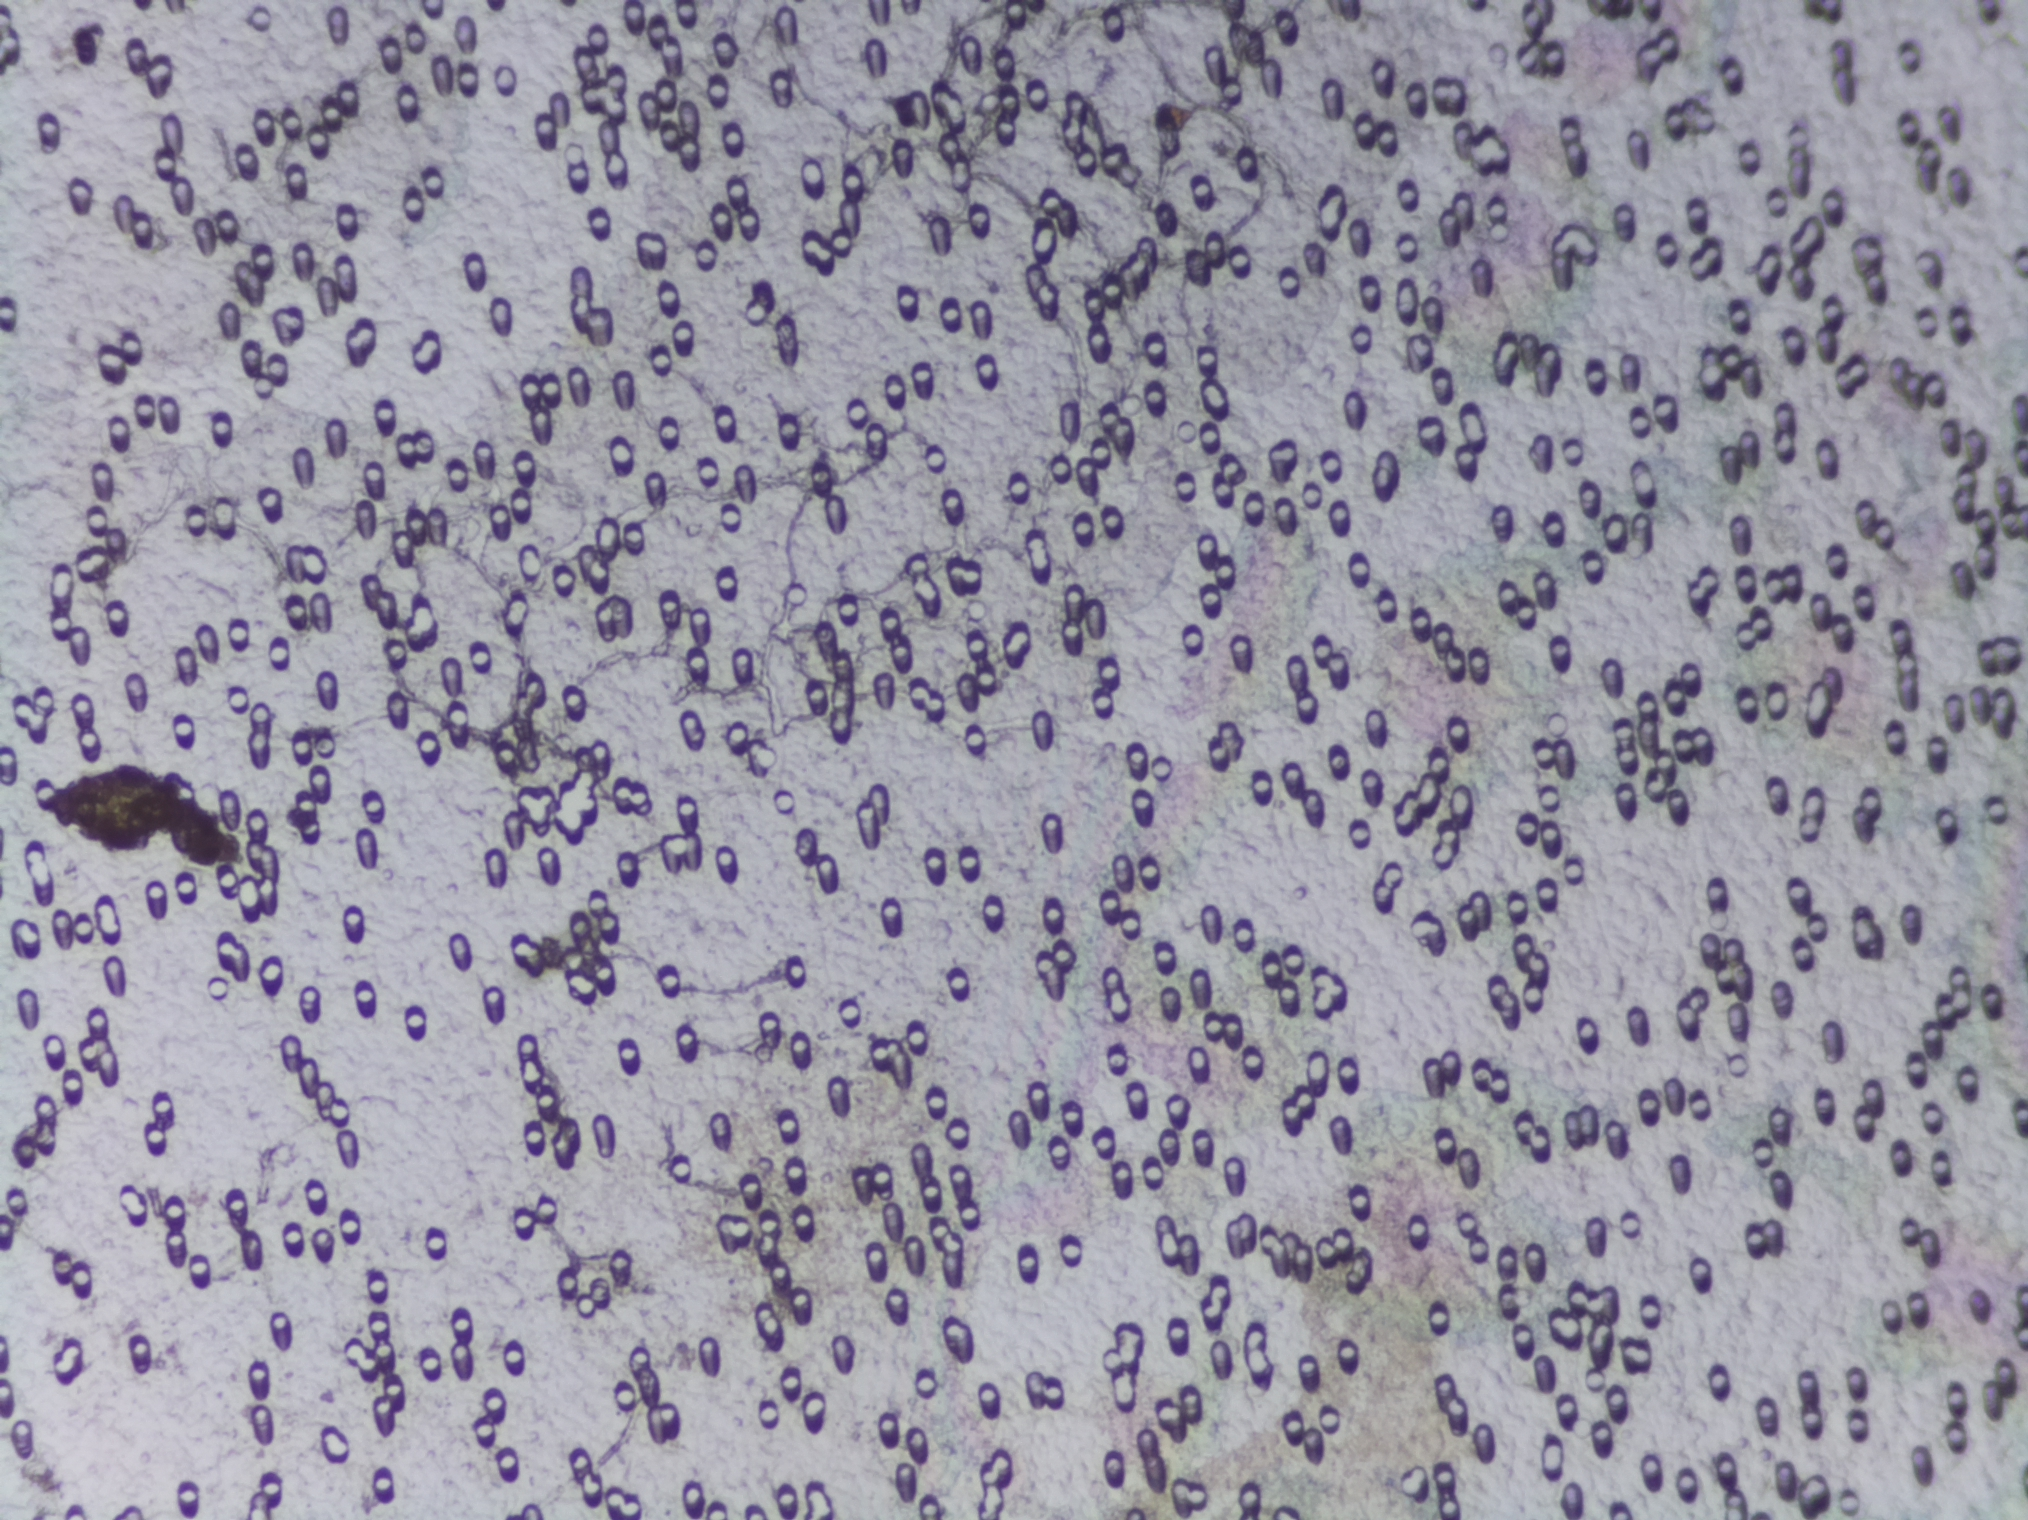
Photomicrograph of a urine filtration membrane, 4× objective.
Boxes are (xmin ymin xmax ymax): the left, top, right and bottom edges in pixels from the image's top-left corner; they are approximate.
No area of this image was outlined as a Schistosoma egg.